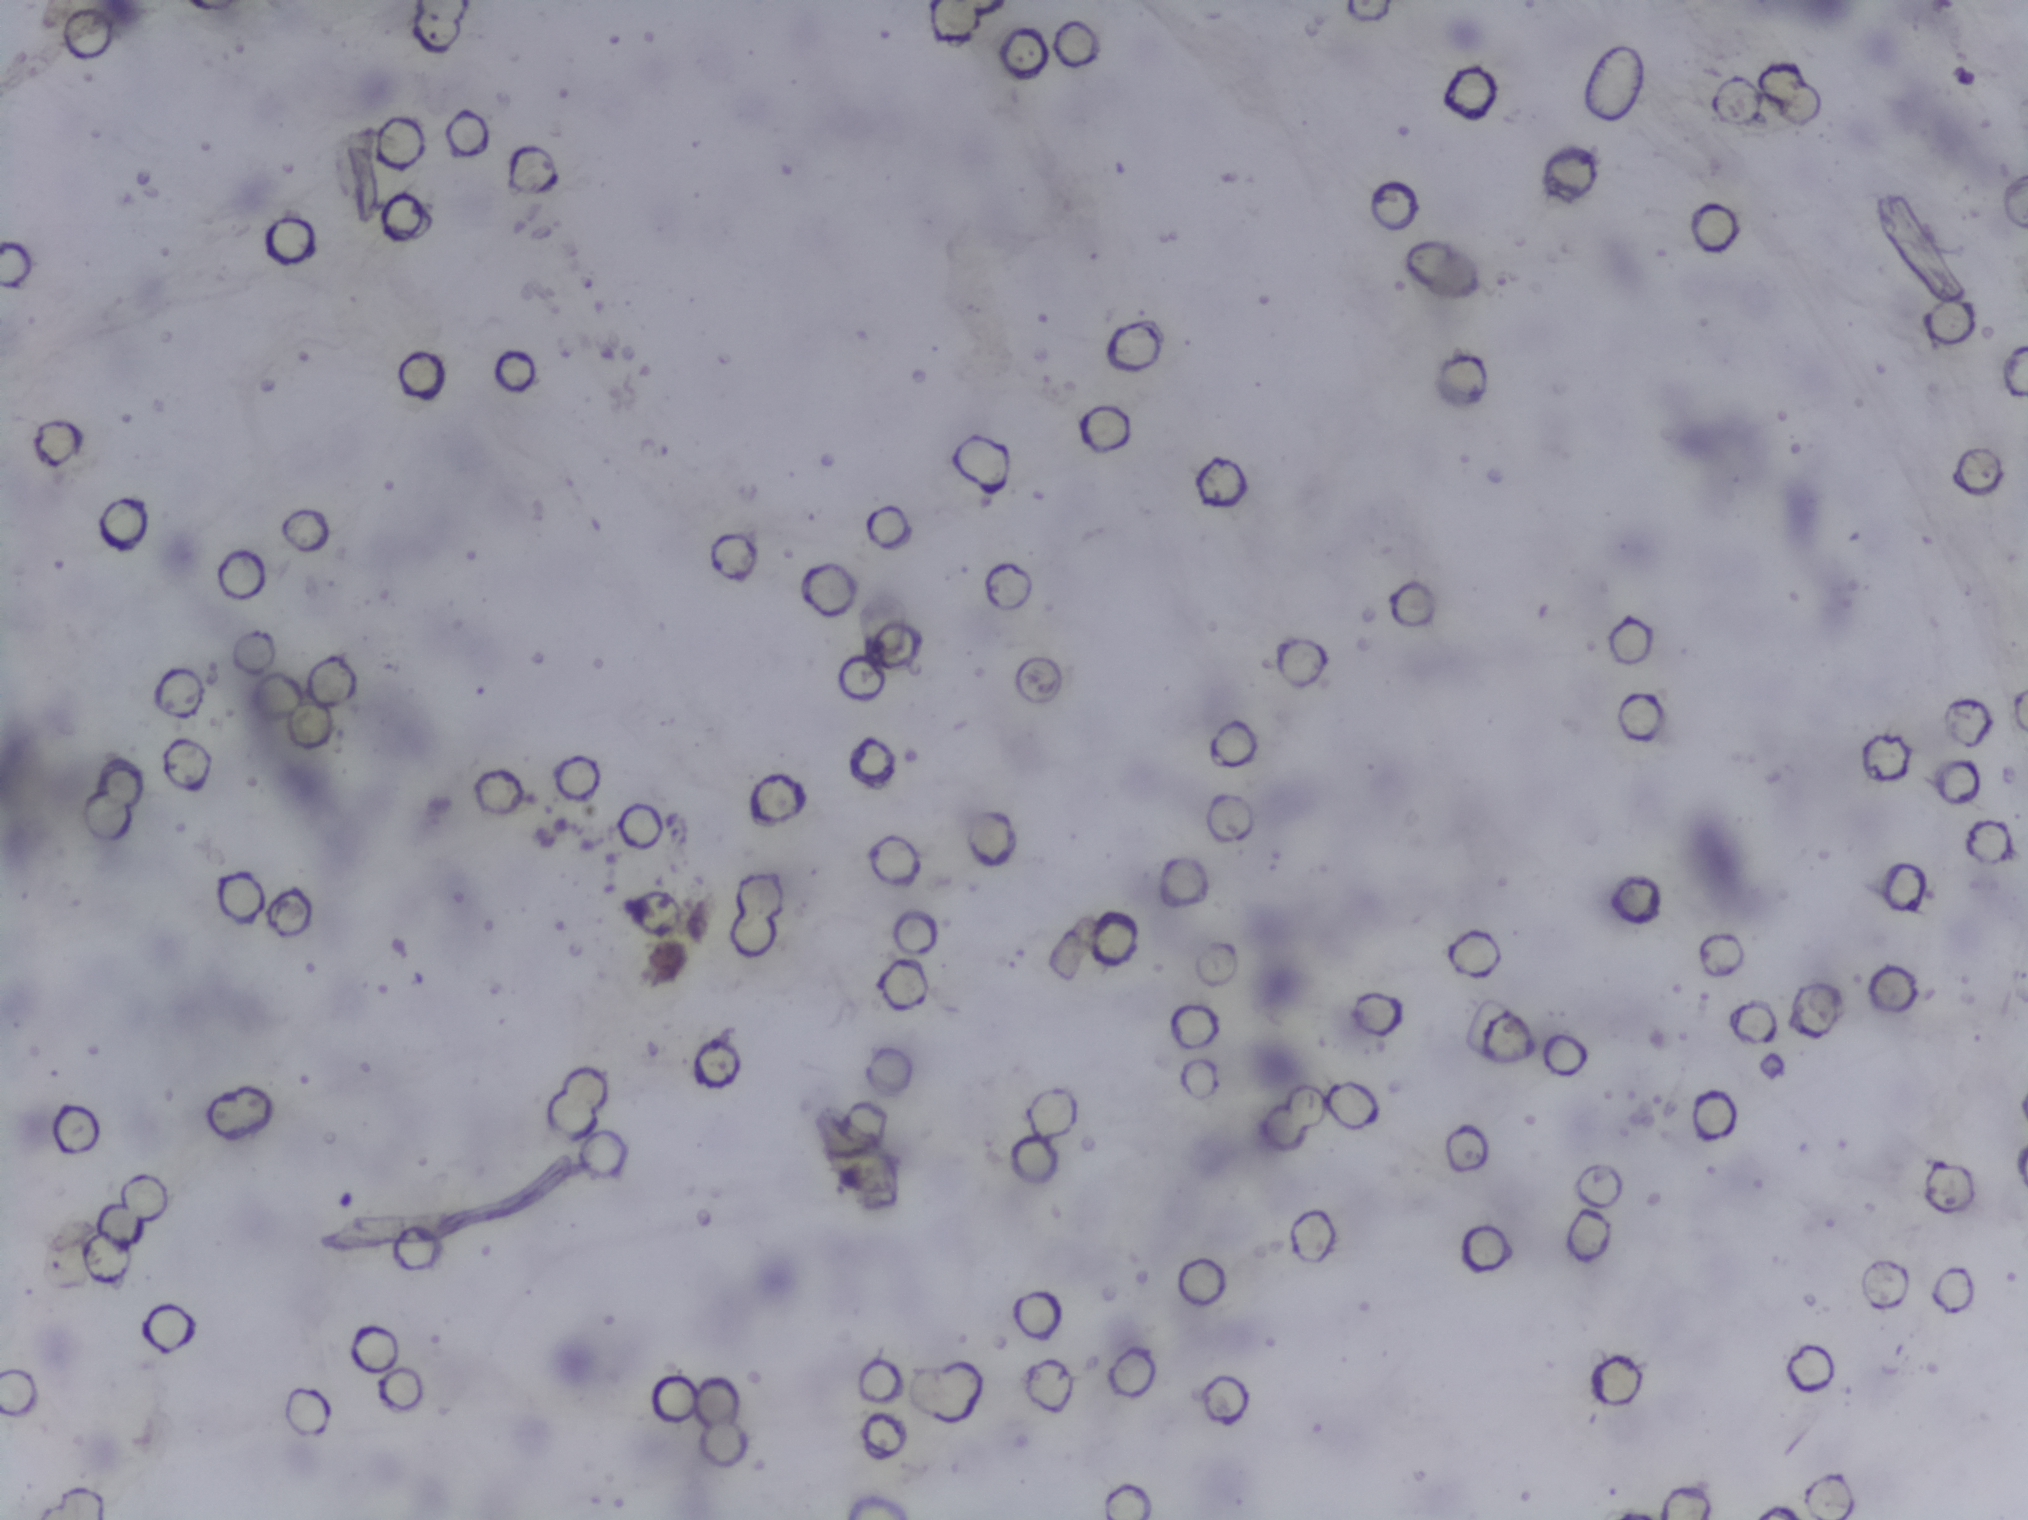
Photomicrograph of a urine filtration membrane, 4× objective.
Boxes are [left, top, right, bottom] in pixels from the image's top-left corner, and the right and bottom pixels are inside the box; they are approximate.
The expert annotation marks no Schistosoma egg in this field of view.